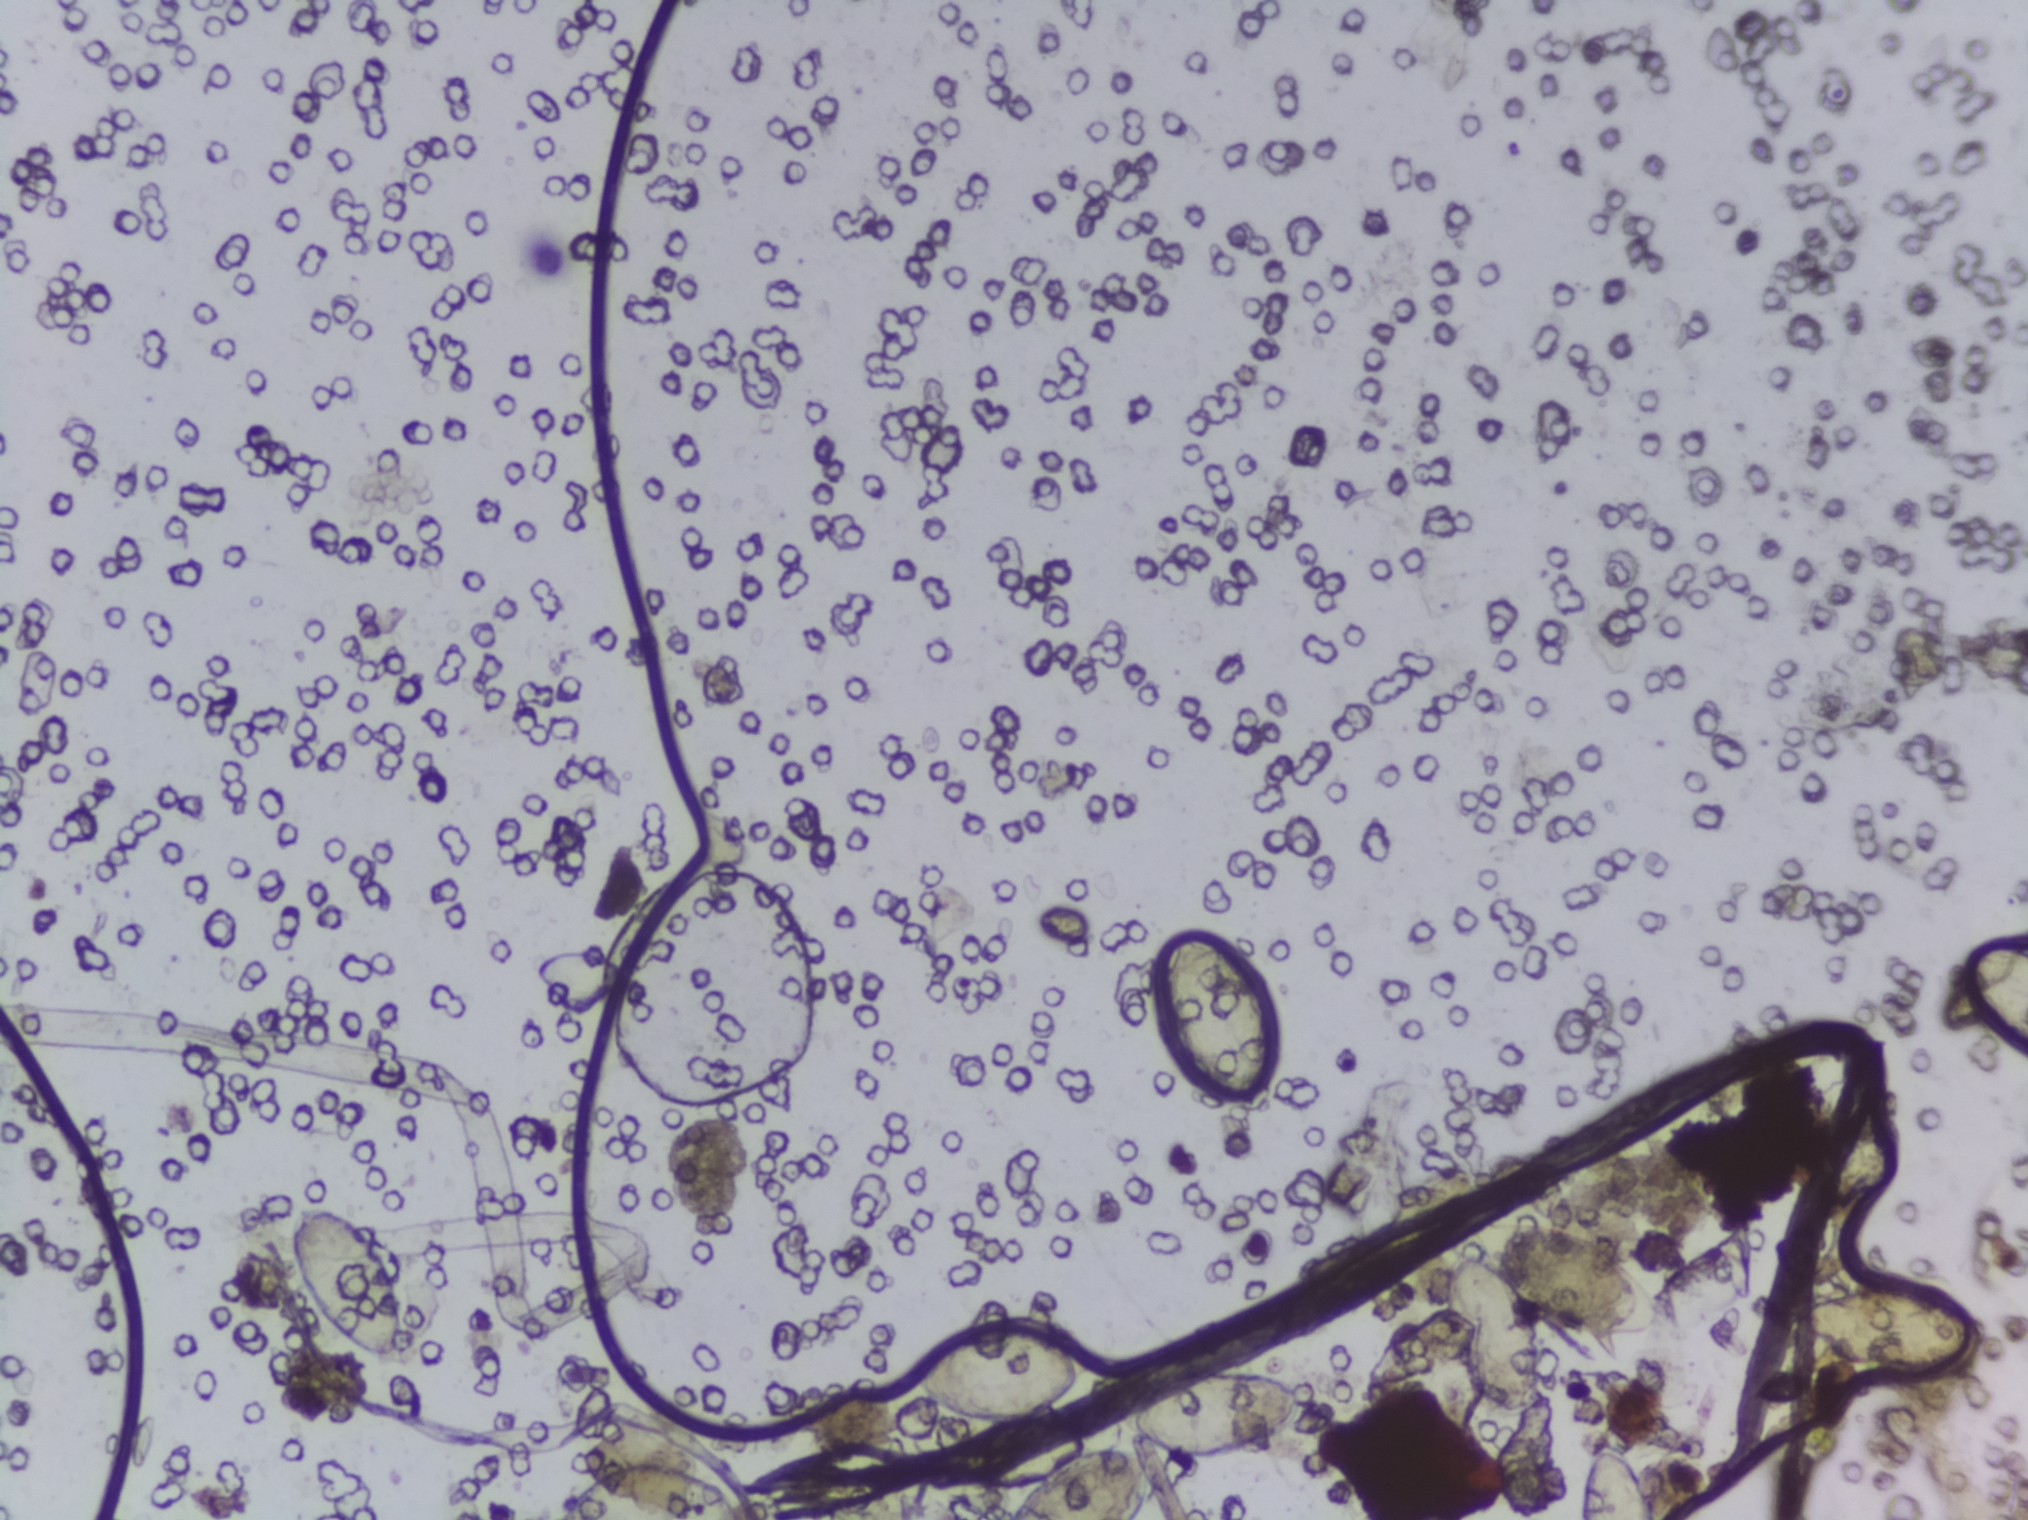
Photograph from an automated digital microscope: urine filter membrane, 4× objective. Field of view: about 1.5 mm wide and 1.1 mm high.
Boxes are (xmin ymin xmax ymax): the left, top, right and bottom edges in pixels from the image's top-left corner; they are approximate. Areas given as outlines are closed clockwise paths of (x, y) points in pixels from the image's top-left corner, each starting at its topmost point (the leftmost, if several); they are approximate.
Schistosoma eggs are outlined in nine areas of this image, listed from left to right: box (xmin=292 ymin=1201 xmax=406 ymax=1360); box (xmin=549 ymin=1468 xmax=747 ymax=1519) (reaching the bottom edge of the frame); box (xmin=909 ymin=1325 xmax=1100 ymax=1421); outline (1196, 1365), (1246, 1367), (1294, 1380), (1311, 1391), (1311, 1409), (1291, 1430), (1241, 1454), (1162, 1454), (1146, 1504), (1131, 1519), (1004, 1519), (1050, 1463), (1085, 1448), (1139, 1443), (1116, 1428), (1125, 1395), (1153, 1376) (reaching the bottom edge of the frame); box (xmin=1160 ymin=929 xmax=1277 ymax=1113); box (xmin=1444 ymin=1152 xmax=1720 ymax=1431); box (xmin=1578 ymin=1433 xmax=1656 ymax=1519) (reaching the bottom edge of the frame); box (xmin=1780 ymin=1279 xmax=1998 ymax=1386); box (xmin=1955 ymin=937 xmax=2027 ymax=1069) (reaching the right edge of the frame). An outlined area can hold more than one egg.